Urine filter membrane photographed through a 4× microscope objective. The image covers about 1.5 × 1.1 mm of the membrane.
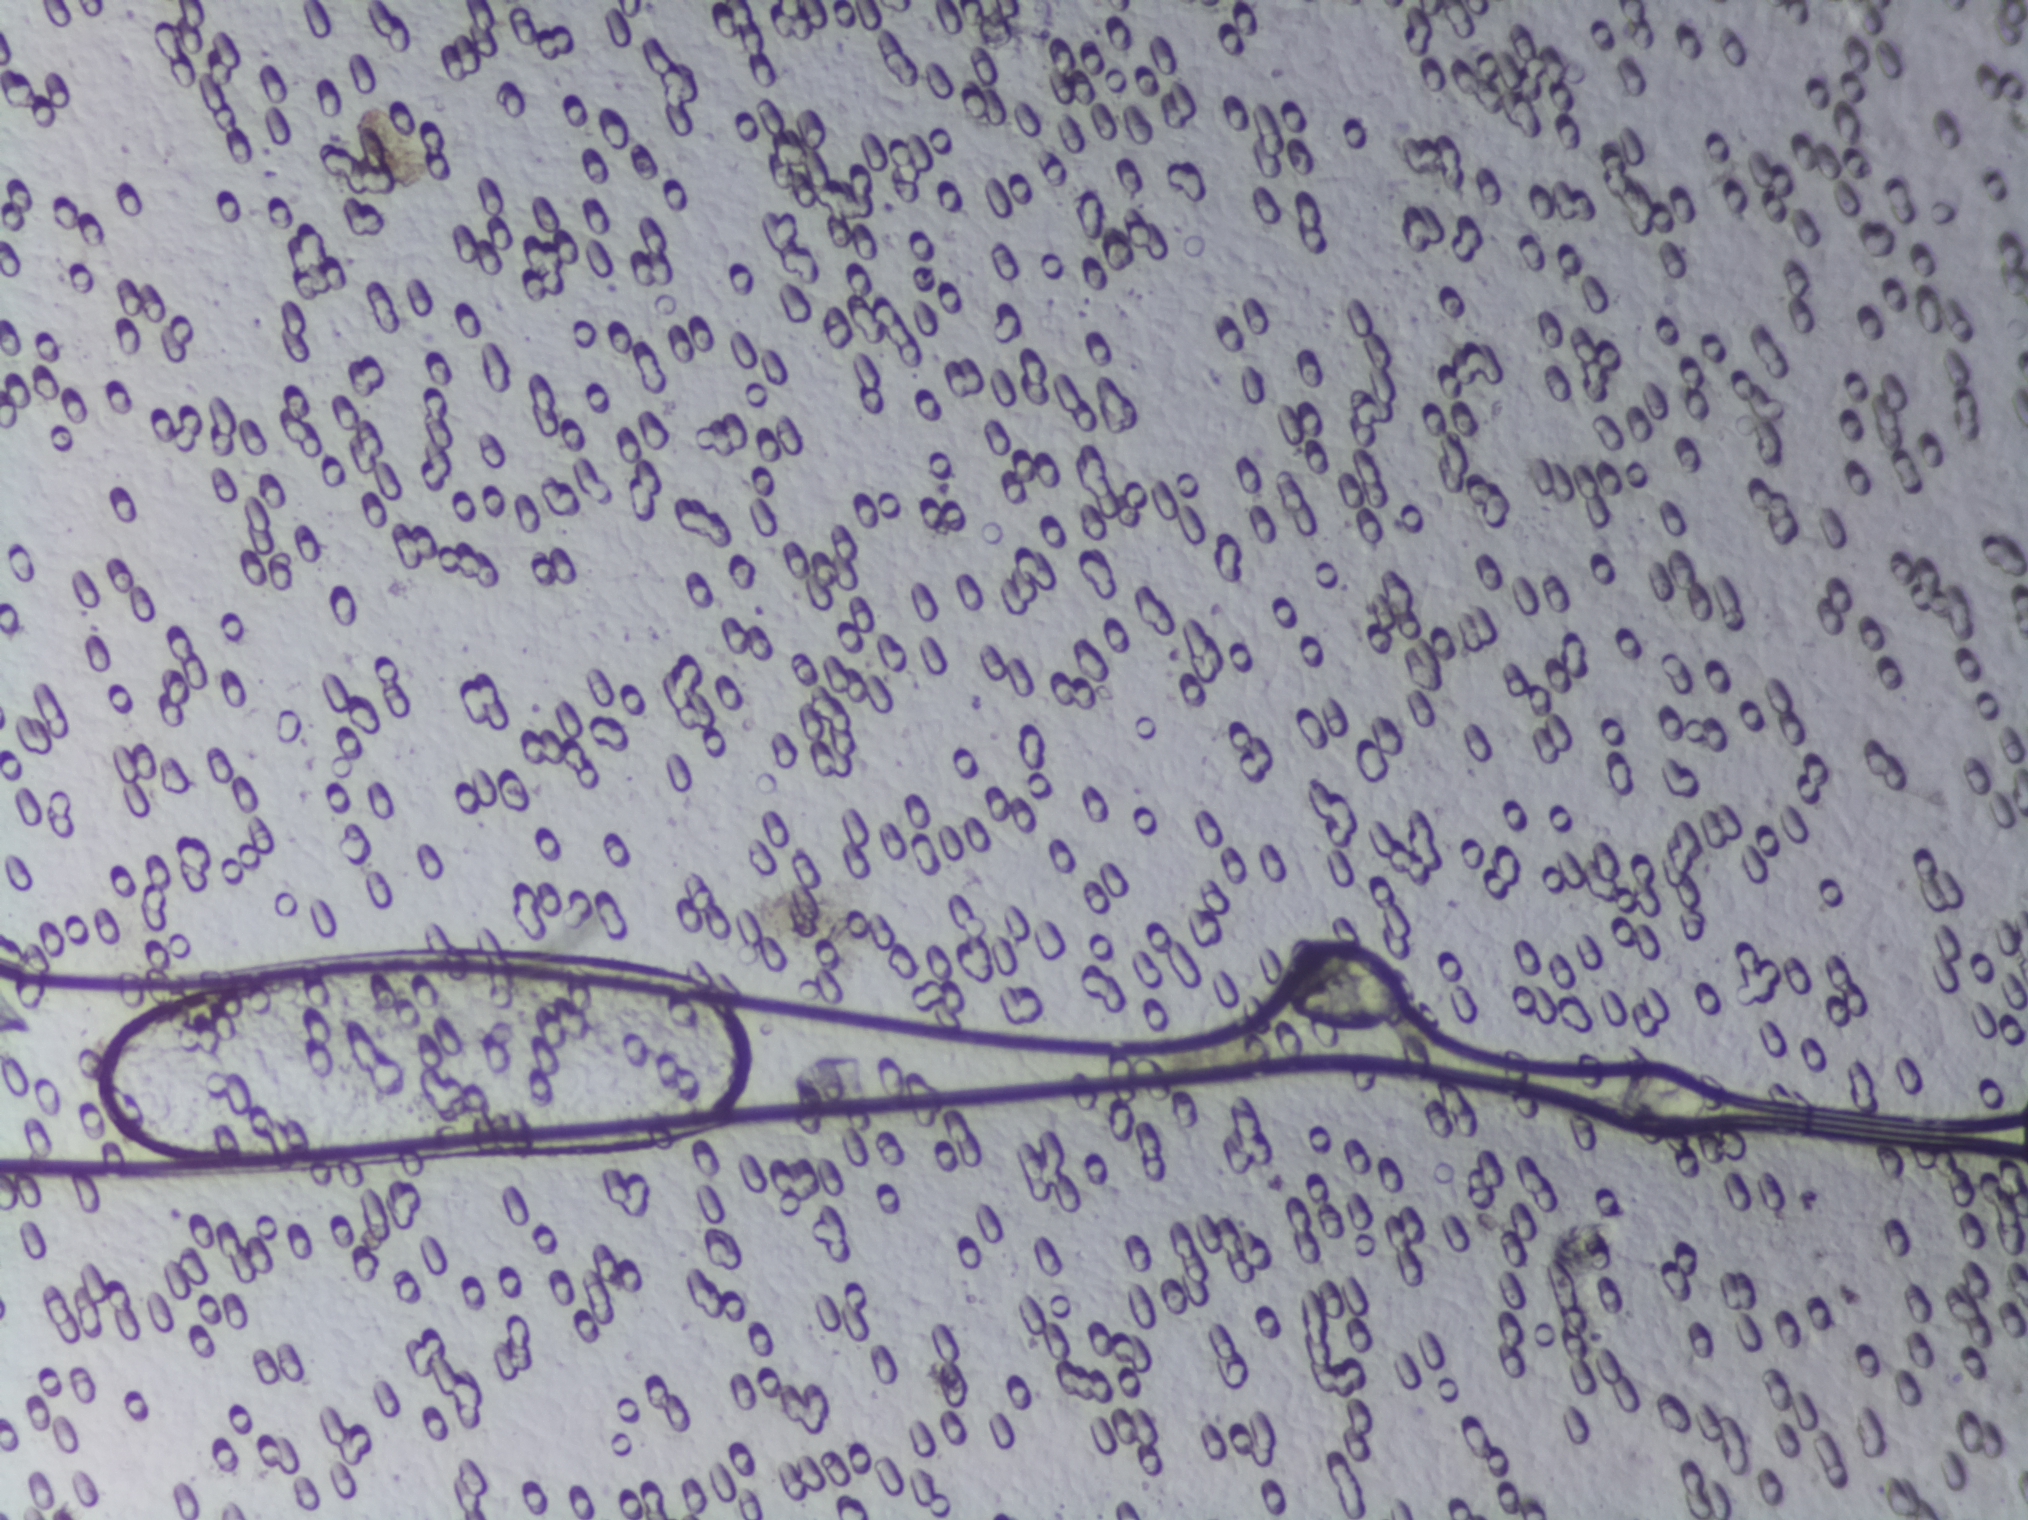
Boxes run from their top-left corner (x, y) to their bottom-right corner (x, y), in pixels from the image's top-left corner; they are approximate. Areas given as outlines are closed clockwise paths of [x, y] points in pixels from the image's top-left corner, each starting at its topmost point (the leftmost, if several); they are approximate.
No Schistosoma egg is outlined in this image's expert annotation.